Urine filtration membrane under a 4× objective, photographed by an automated digital microscope.
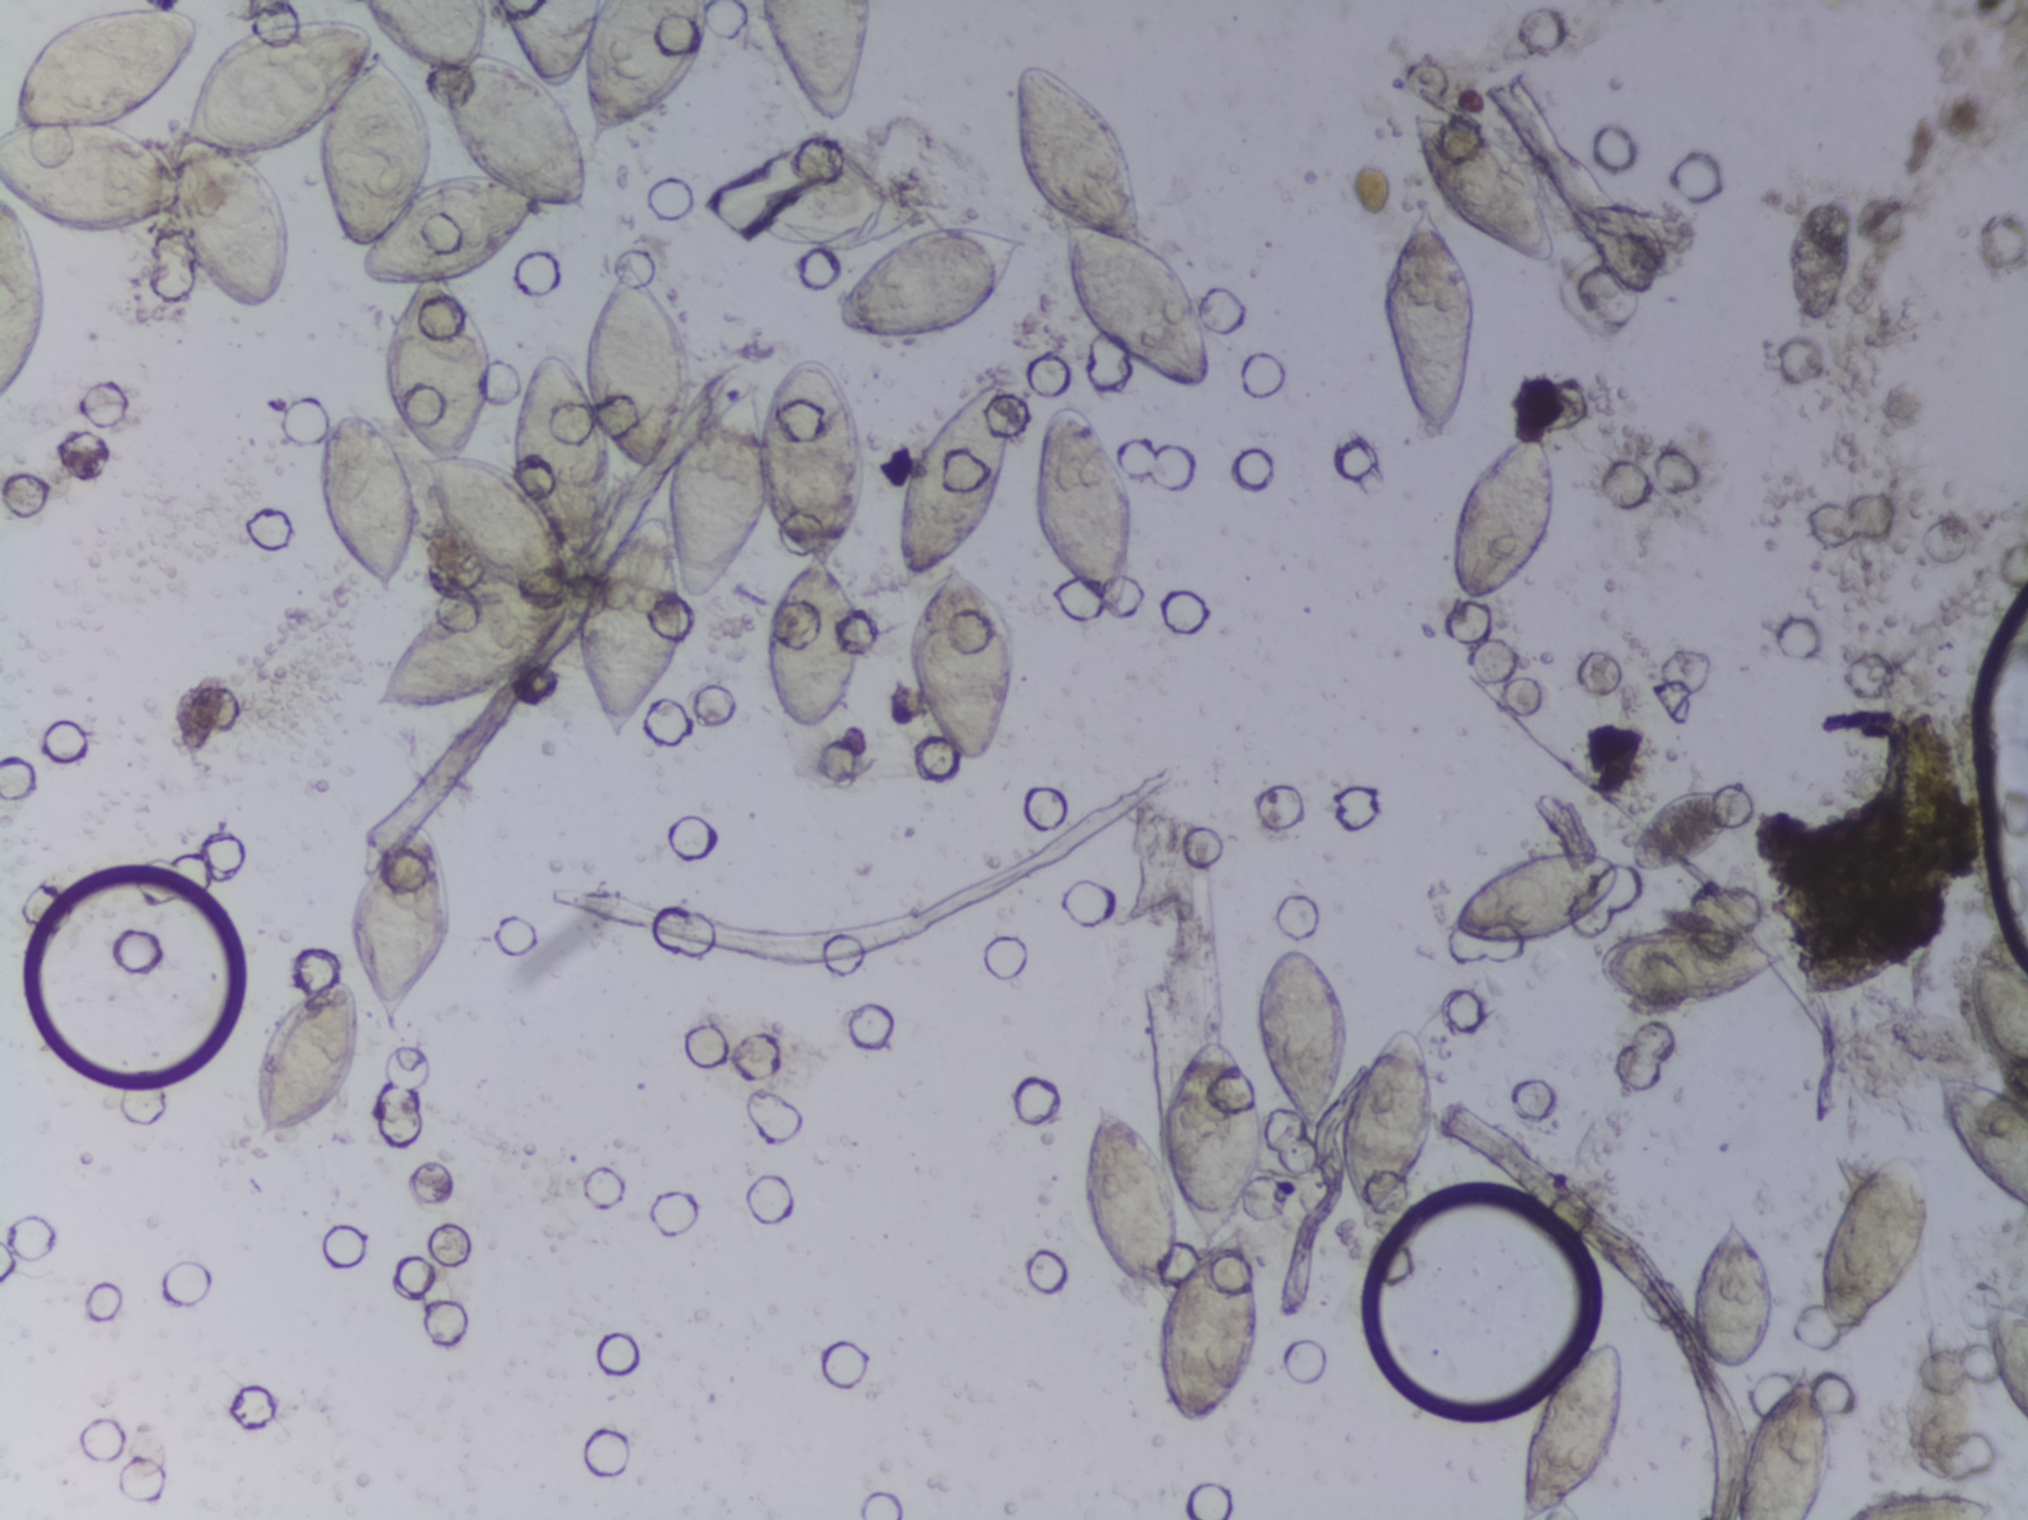
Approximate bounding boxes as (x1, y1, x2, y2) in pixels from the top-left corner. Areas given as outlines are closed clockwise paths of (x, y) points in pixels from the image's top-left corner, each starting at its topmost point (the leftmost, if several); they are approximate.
The expert annotation outlines Schistosoma eggs in 25 areas, left to right: outline (358, 0), (481, 0), (491, 47), (526, 63), (494, 0), (717, 4), (714, 32), (689, 68), (621, 137), (586, 153), (591, 212), (546, 208), (537, 238), (521, 255), (453, 279), (486, 321), (494, 357), (491, 408), (469, 451), (513, 465), (511, 424), (529, 371), (548, 348), (586, 368), (595, 309), (627, 248), (649, 268), (682, 319), (692, 395), (666, 454), (649, 474), (636, 474), (615, 450), (609, 523), (594, 562), (575, 574), (575, 583), (583, 585), (624, 534), (655, 514), (671, 523), (669, 459), (715, 405), (750, 378), (761, 409), (784, 369), (805, 355), (826, 356), (852, 394), (867, 447), (864, 507), (840, 564), (861, 604), (867, 650), (856, 689), (820, 728), (805, 731), (792, 724), (766, 670), (766, 625), (810, 559), (766, 520), (718, 587), (698, 597), (683, 589), (680, 657), (623, 745), (614, 744), (596, 708), (575, 646), (467, 710), (378, 710), (383, 674), (416, 637), (423, 618), (497, 585), (447, 535), (422, 457), (398, 428), (380, 372), (388, 319), (404, 288), (376, 288), (363, 278), (364, 254), (353, 252), (338, 230), (314, 169), (311, 139), (262, 154), (284, 191), (293, 228), (291, 278), (272, 313), (235, 315), (221, 306), (182, 256), (166, 215), (108, 232), (70, 232), (35, 217), (47, 251), (51, 310), (25, 375), (14, 392), (0, 398), (0, 128), (10, 122), (19, 70), (40, 34), (91, 8), (195, 7), (204, 40), (188, 73), (148, 109), (121, 122), (162, 139), (180, 124), (190, 87), (213, 59), (275, 27), (361, 19) (a cluster of eggs; reaching the left and top edges of the frame); box (249, 973, 361, 1140); box (318, 412, 422, 592); box (344, 818, 454, 1036); box (702, 141, 1030, 343); box (753, 0, 870, 123) (reaching the top edge of the frame); box (895, 377, 1017, 769); outline (1027, 59), (1042, 59), (1071, 77), (1120, 132), (1146, 240), (1168, 250), (1197, 292), (1212, 361), (1211, 376), (1199, 387), (1144, 379), (1077, 308), (1058, 251), (1061, 217), (1042, 205), (1011, 142), (1006, 73), (1011, 62); box (1030, 403, 1139, 617); box (1082, 1029, 1271, 1433) (a cluster of eggs); box (1249, 931, 1446, 1242); box (1382, 195, 1478, 439); box (1410, 111, 1557, 270); box (1446, 850, 1623, 947); box (1447, 424, 1557, 607); box (1513, 1336, 1630, 1519) (reaching the bottom edge of the frame); box (1594, 921, 1788, 1011); box (1631, 786, 1742, 875); box (1687, 1208, 1774, 1373); box (1731, 1360, 1838, 1519) (reaching the bottom edge of the frame); box (1817, 1149, 1930, 1335); box (1839, 1485, 2001, 1519) (reaching the bottom edge of the frame); box (1931, 1071, 2027, 1206) (reaching the right edge of the frame); box (1965, 947, 2027, 1089) (reaching the right edge of the frame); box (1981, 1294, 2027, 1433) (reaching the right edge of the frame). Eggs that touch can end up inside the same outlined area. Any one outlined egg may, rarely, be S. mansoni rather than S. haematobium.